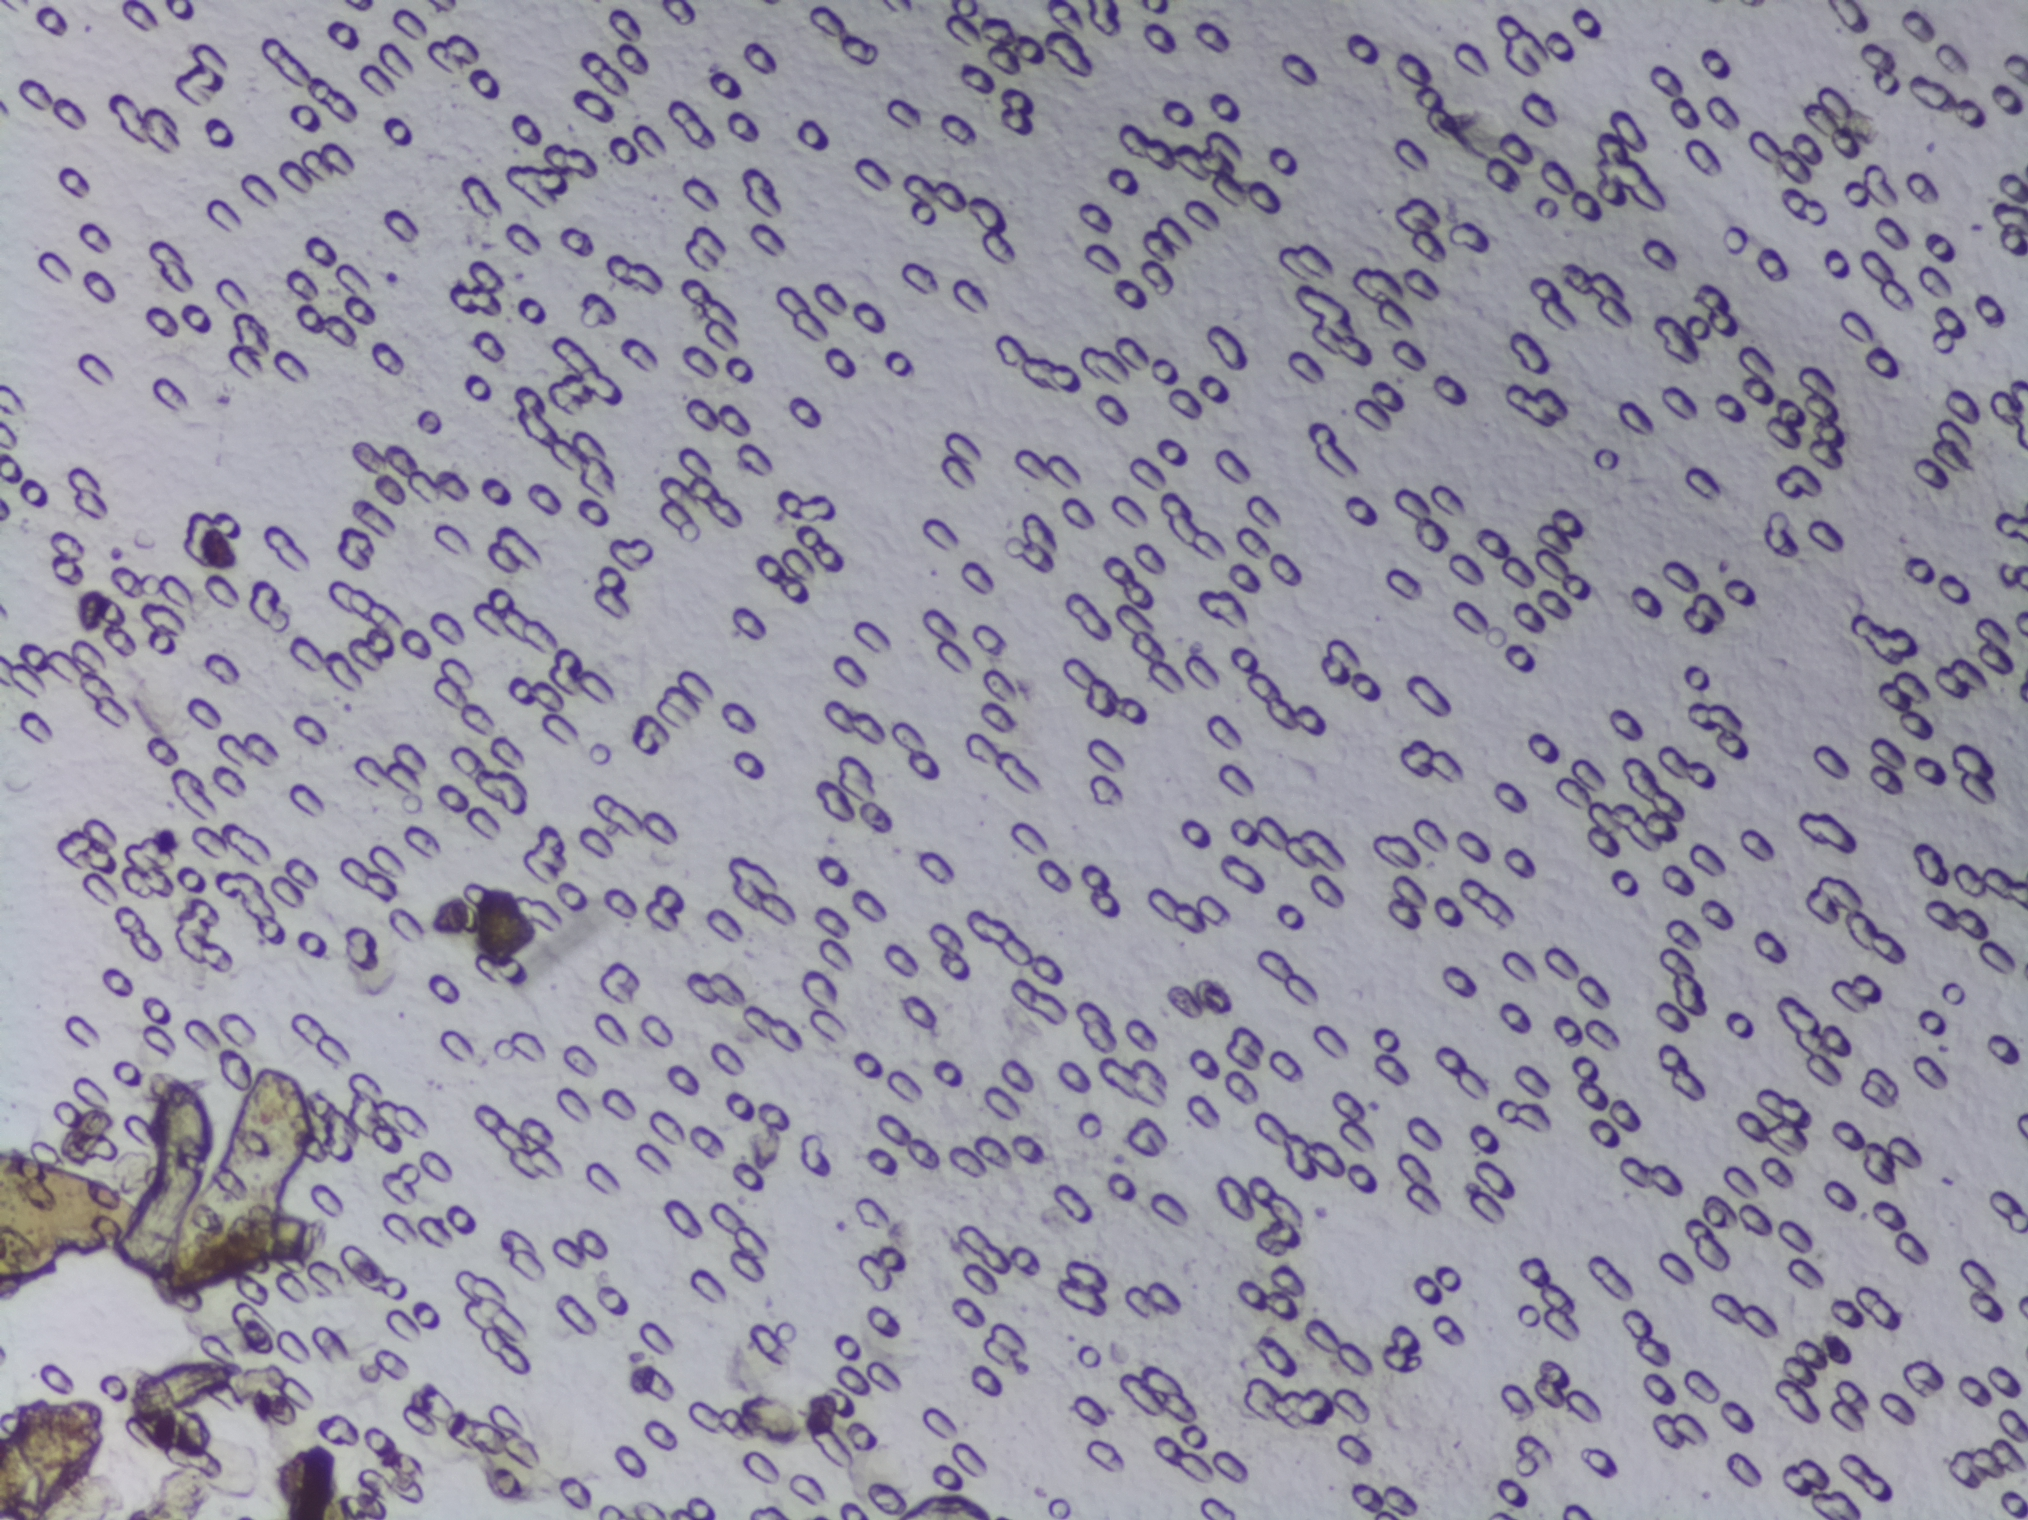
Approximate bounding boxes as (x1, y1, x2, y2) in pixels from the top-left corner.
The expert annotation outlines no Schistosoma egg in this image.
One field of view of a urine filter membrane, 4× objective, 2028 × 1520 pixels.